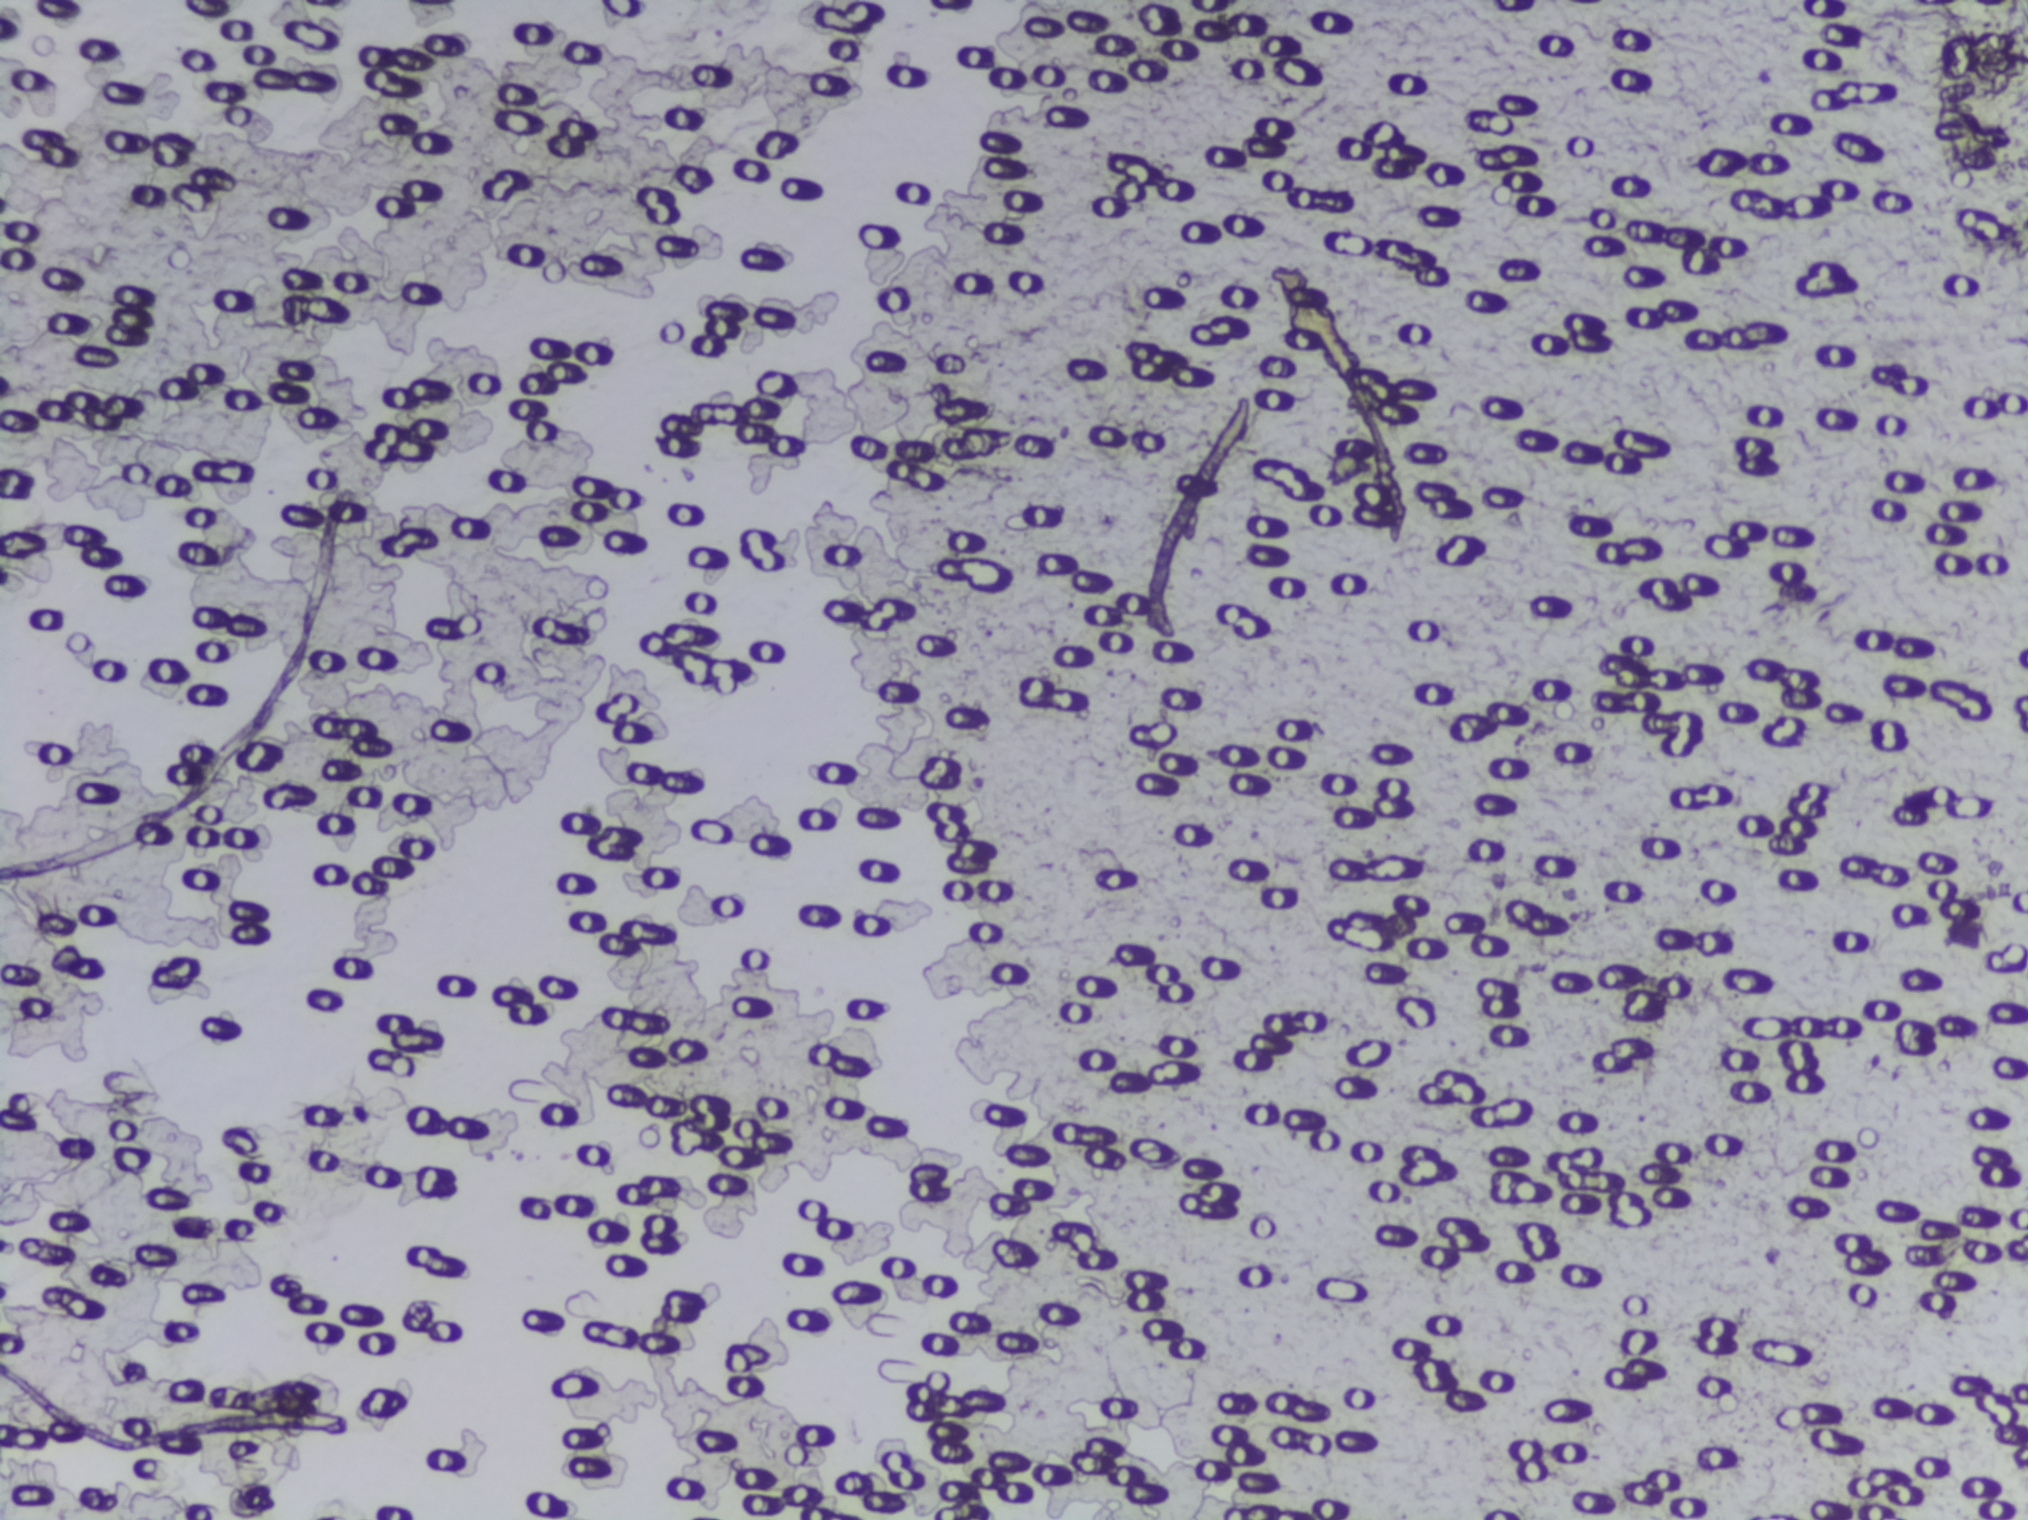
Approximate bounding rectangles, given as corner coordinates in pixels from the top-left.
The expert annotation outlines no Schistosoma egg in this image.
Urine filtration membrane under a 4× objective, photographed by an automated digital microscope.